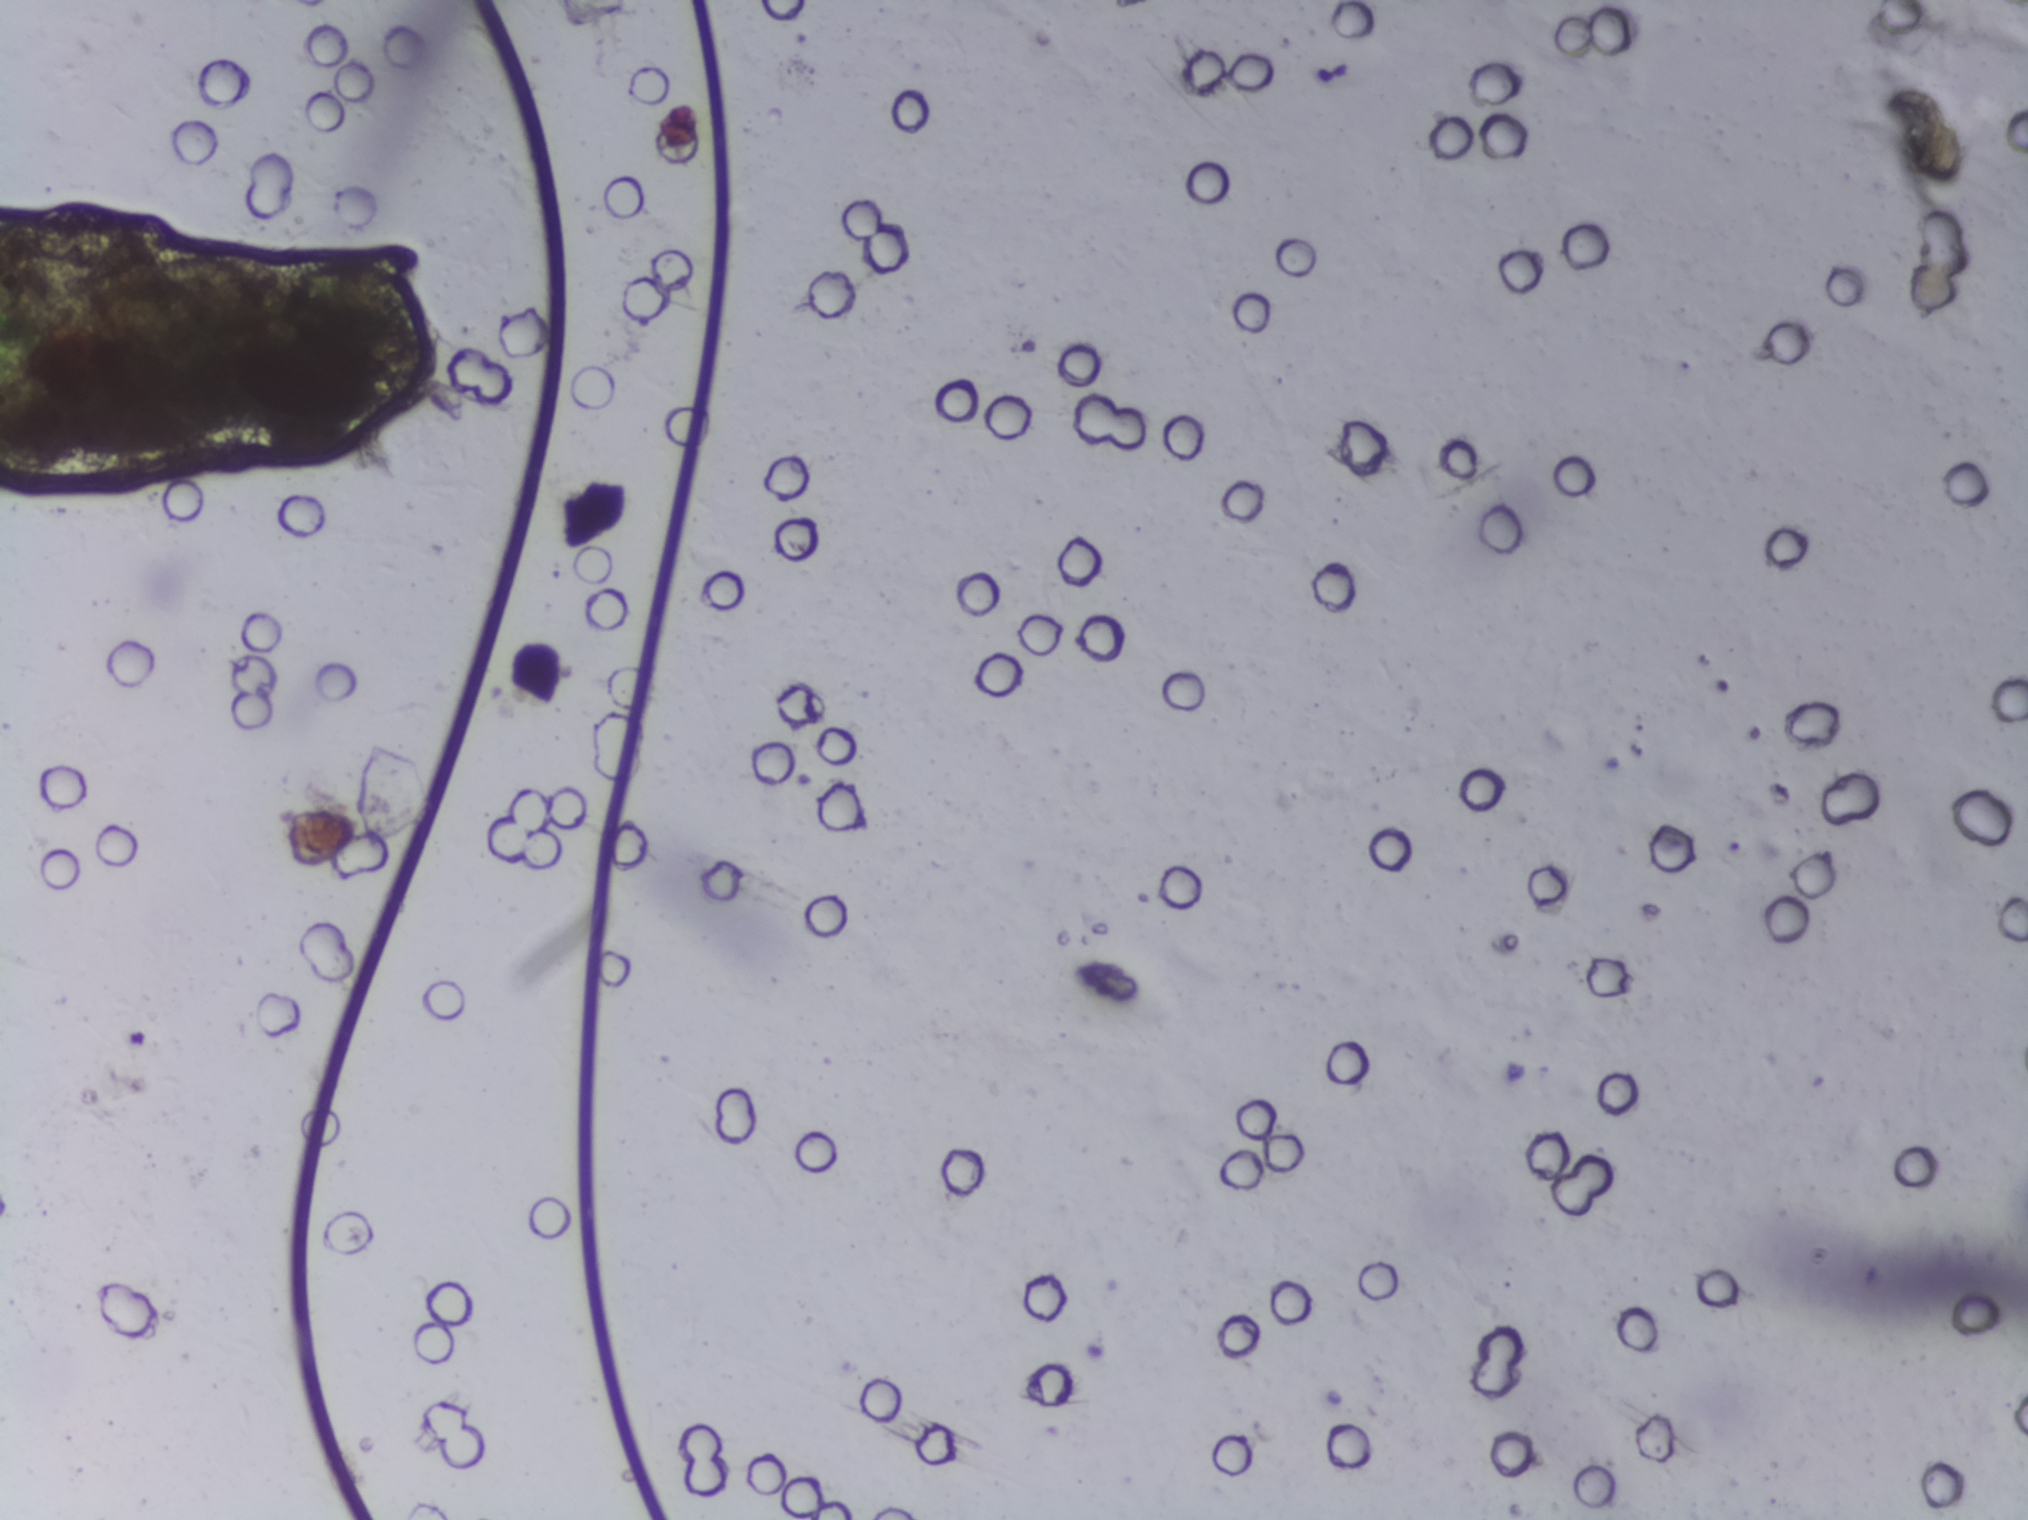
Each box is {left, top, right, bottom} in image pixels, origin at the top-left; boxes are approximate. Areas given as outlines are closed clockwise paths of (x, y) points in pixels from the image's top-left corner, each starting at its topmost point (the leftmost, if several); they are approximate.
The expert annotation marks no Schistosoma egg in this field of view.
One field of view of a urine filter membrane, 4× objective, 2028 × 1520 pixels. The field of view is about 1.5 mm × 1.1 mm.